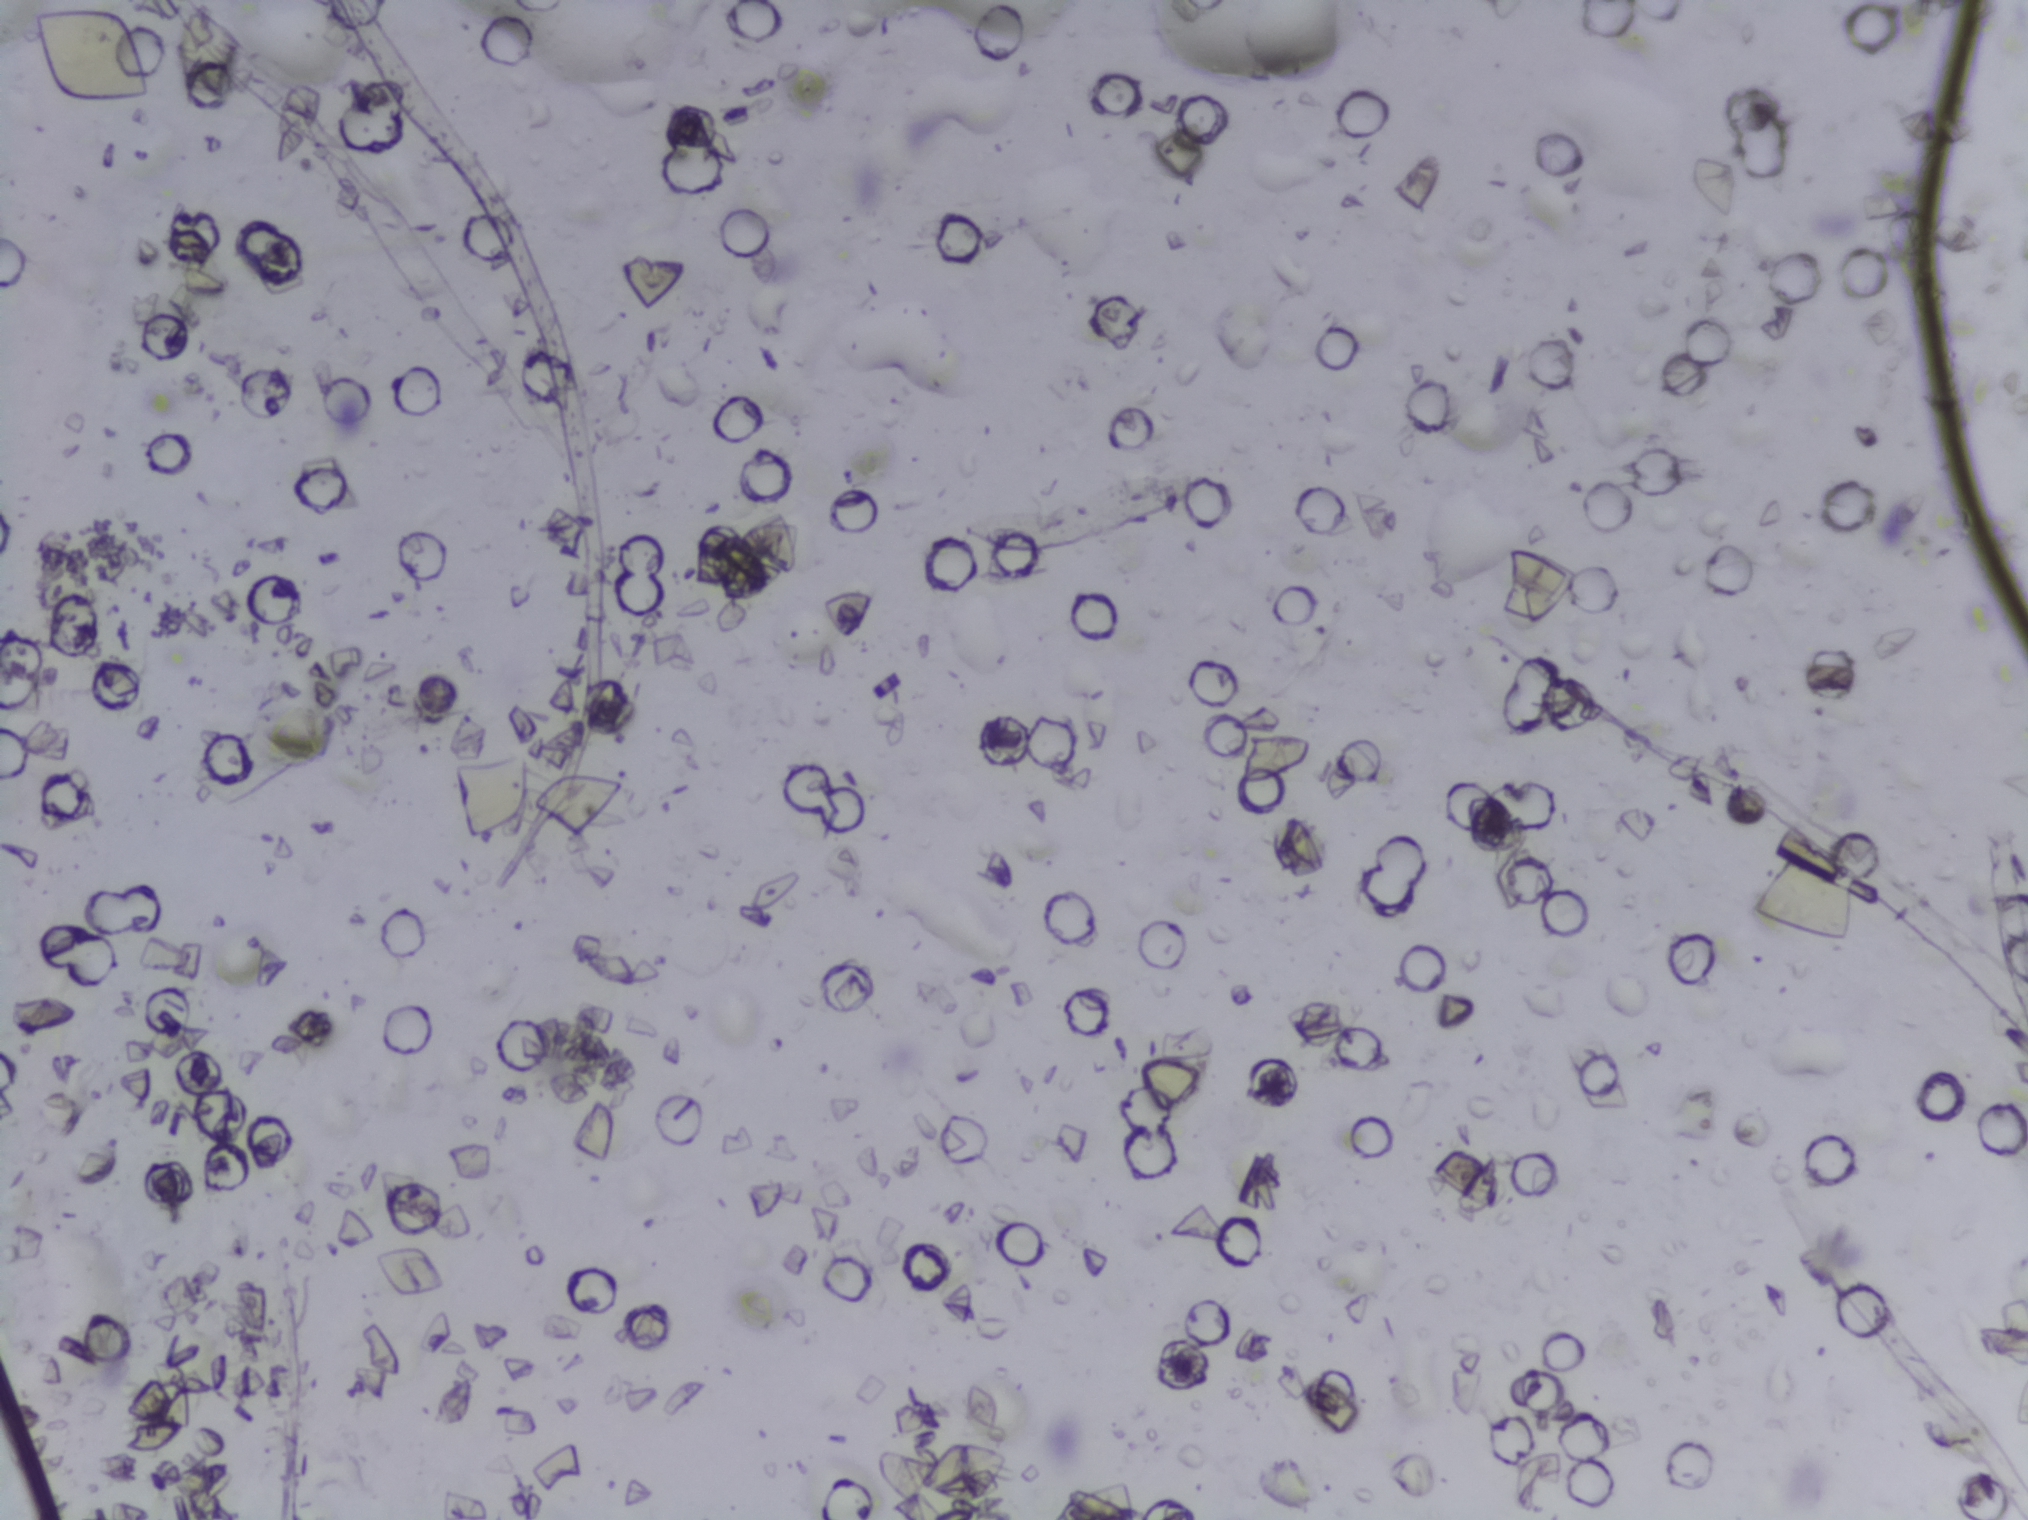
Urine filter membrane photographed through a 4× microscope objective. The image covers about 1.5 × 1.1 mm of the membrane.
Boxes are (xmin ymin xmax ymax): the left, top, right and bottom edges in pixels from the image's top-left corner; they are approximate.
No area of this image was outlined as a Schistosoma egg.